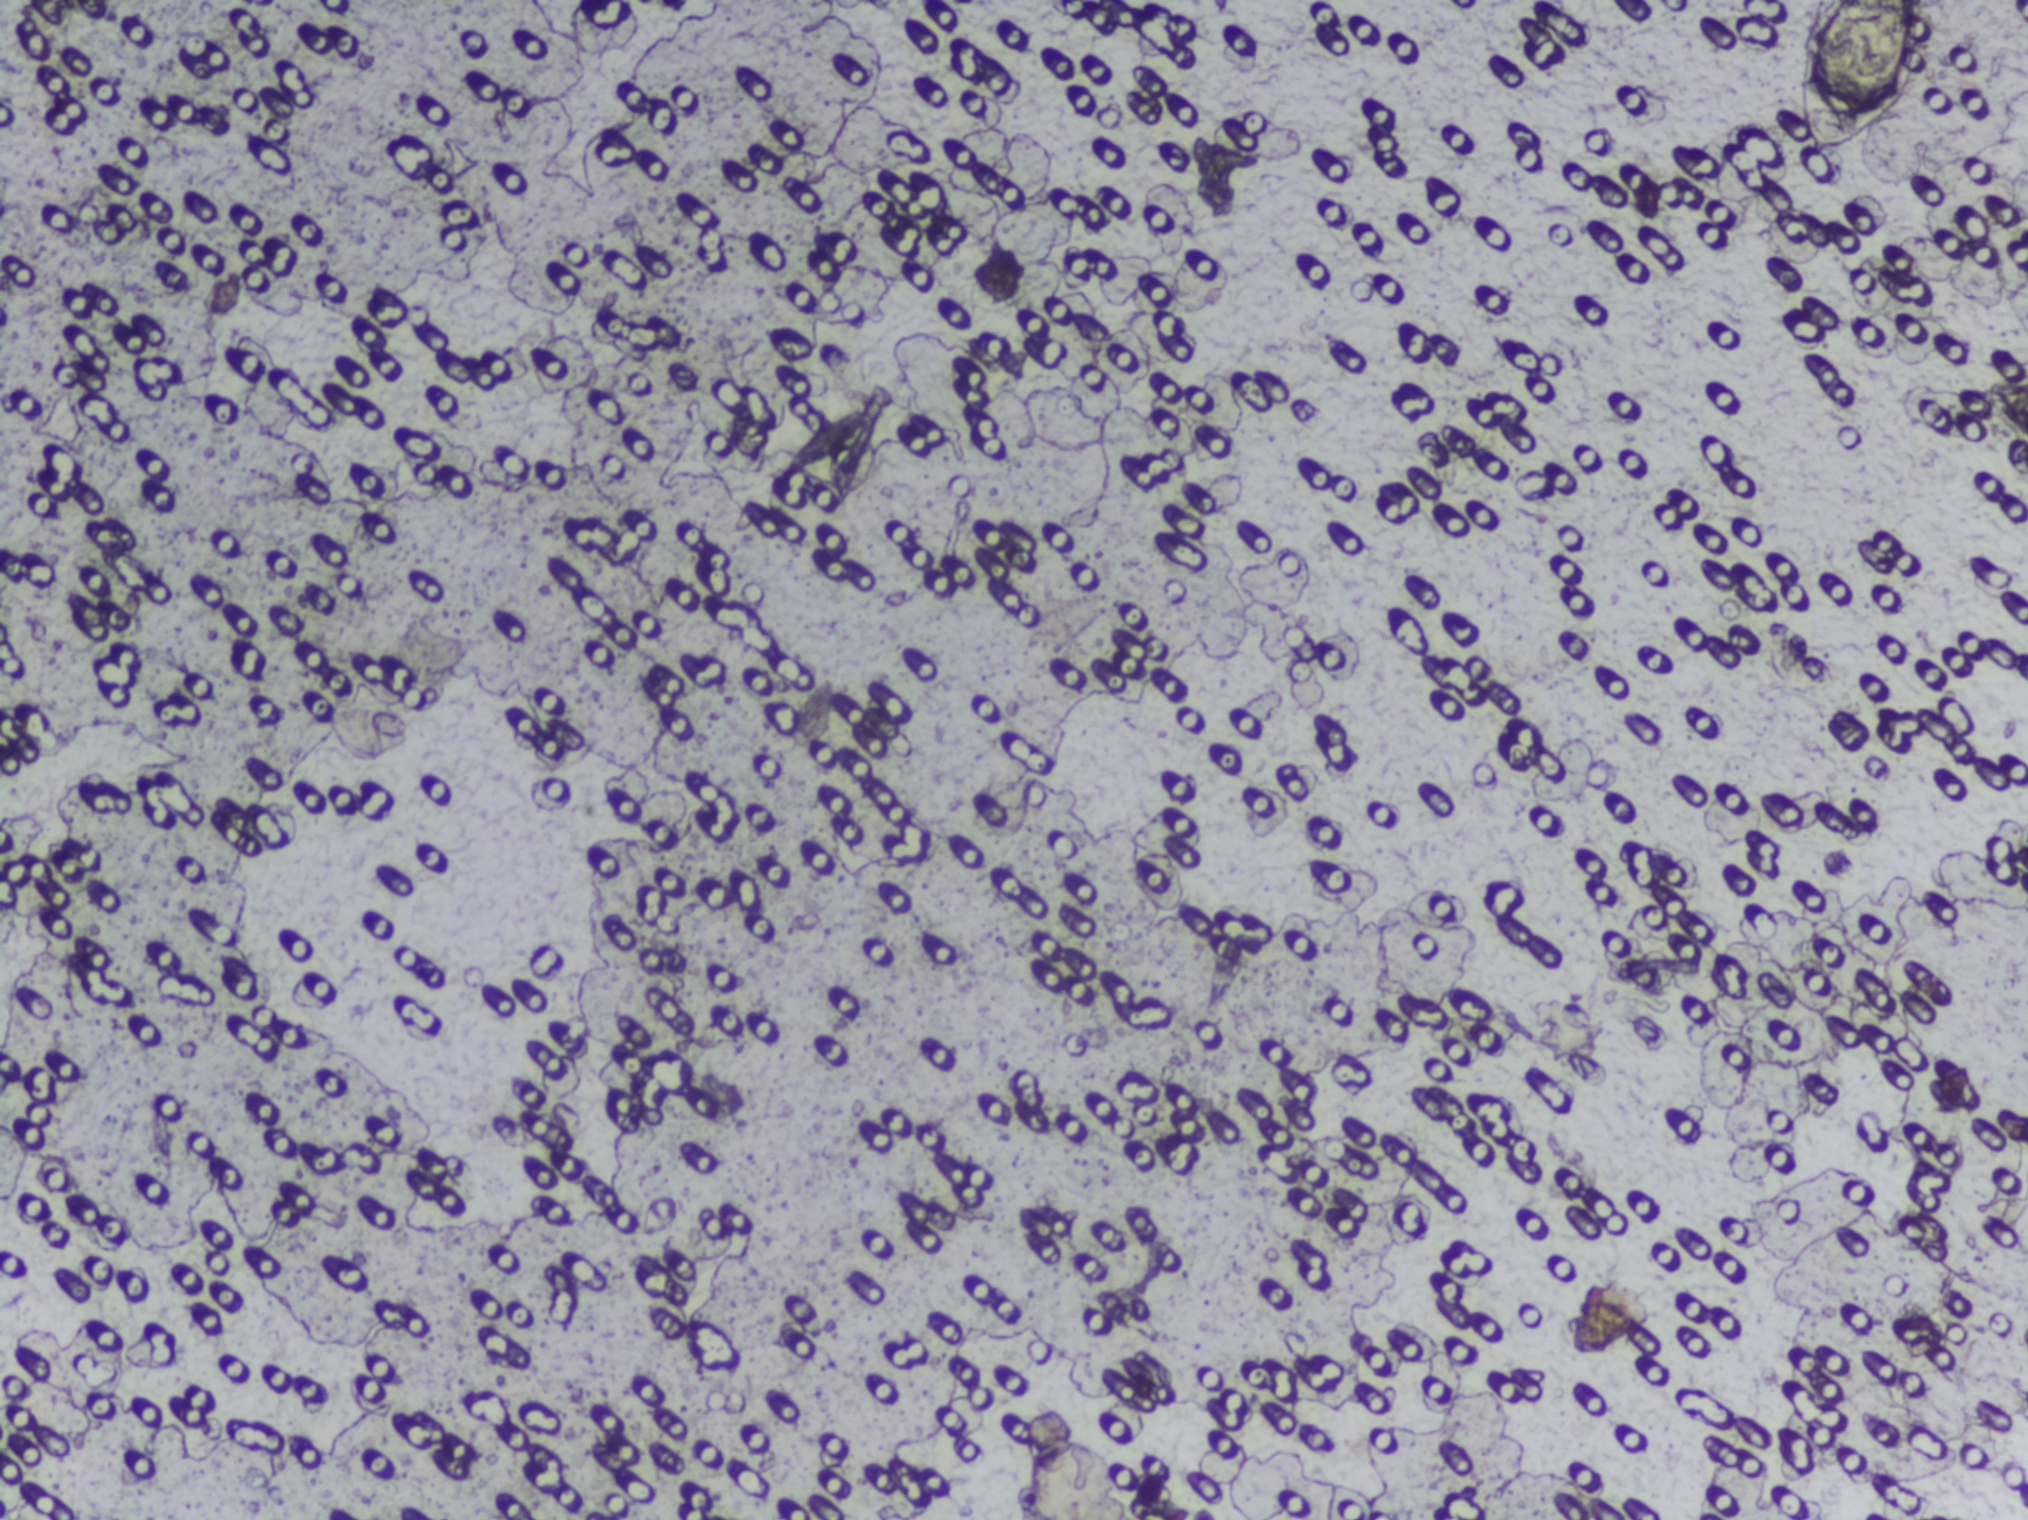
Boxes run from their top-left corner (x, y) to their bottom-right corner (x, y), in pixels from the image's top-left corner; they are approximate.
Schistosoma eggs are outlined in one area of this image: (1785, 1) to (1960, 160). Eggs that touch can end up inside the same outlined area.
Photomicrograph of a urine filtration membrane, 4× objective.